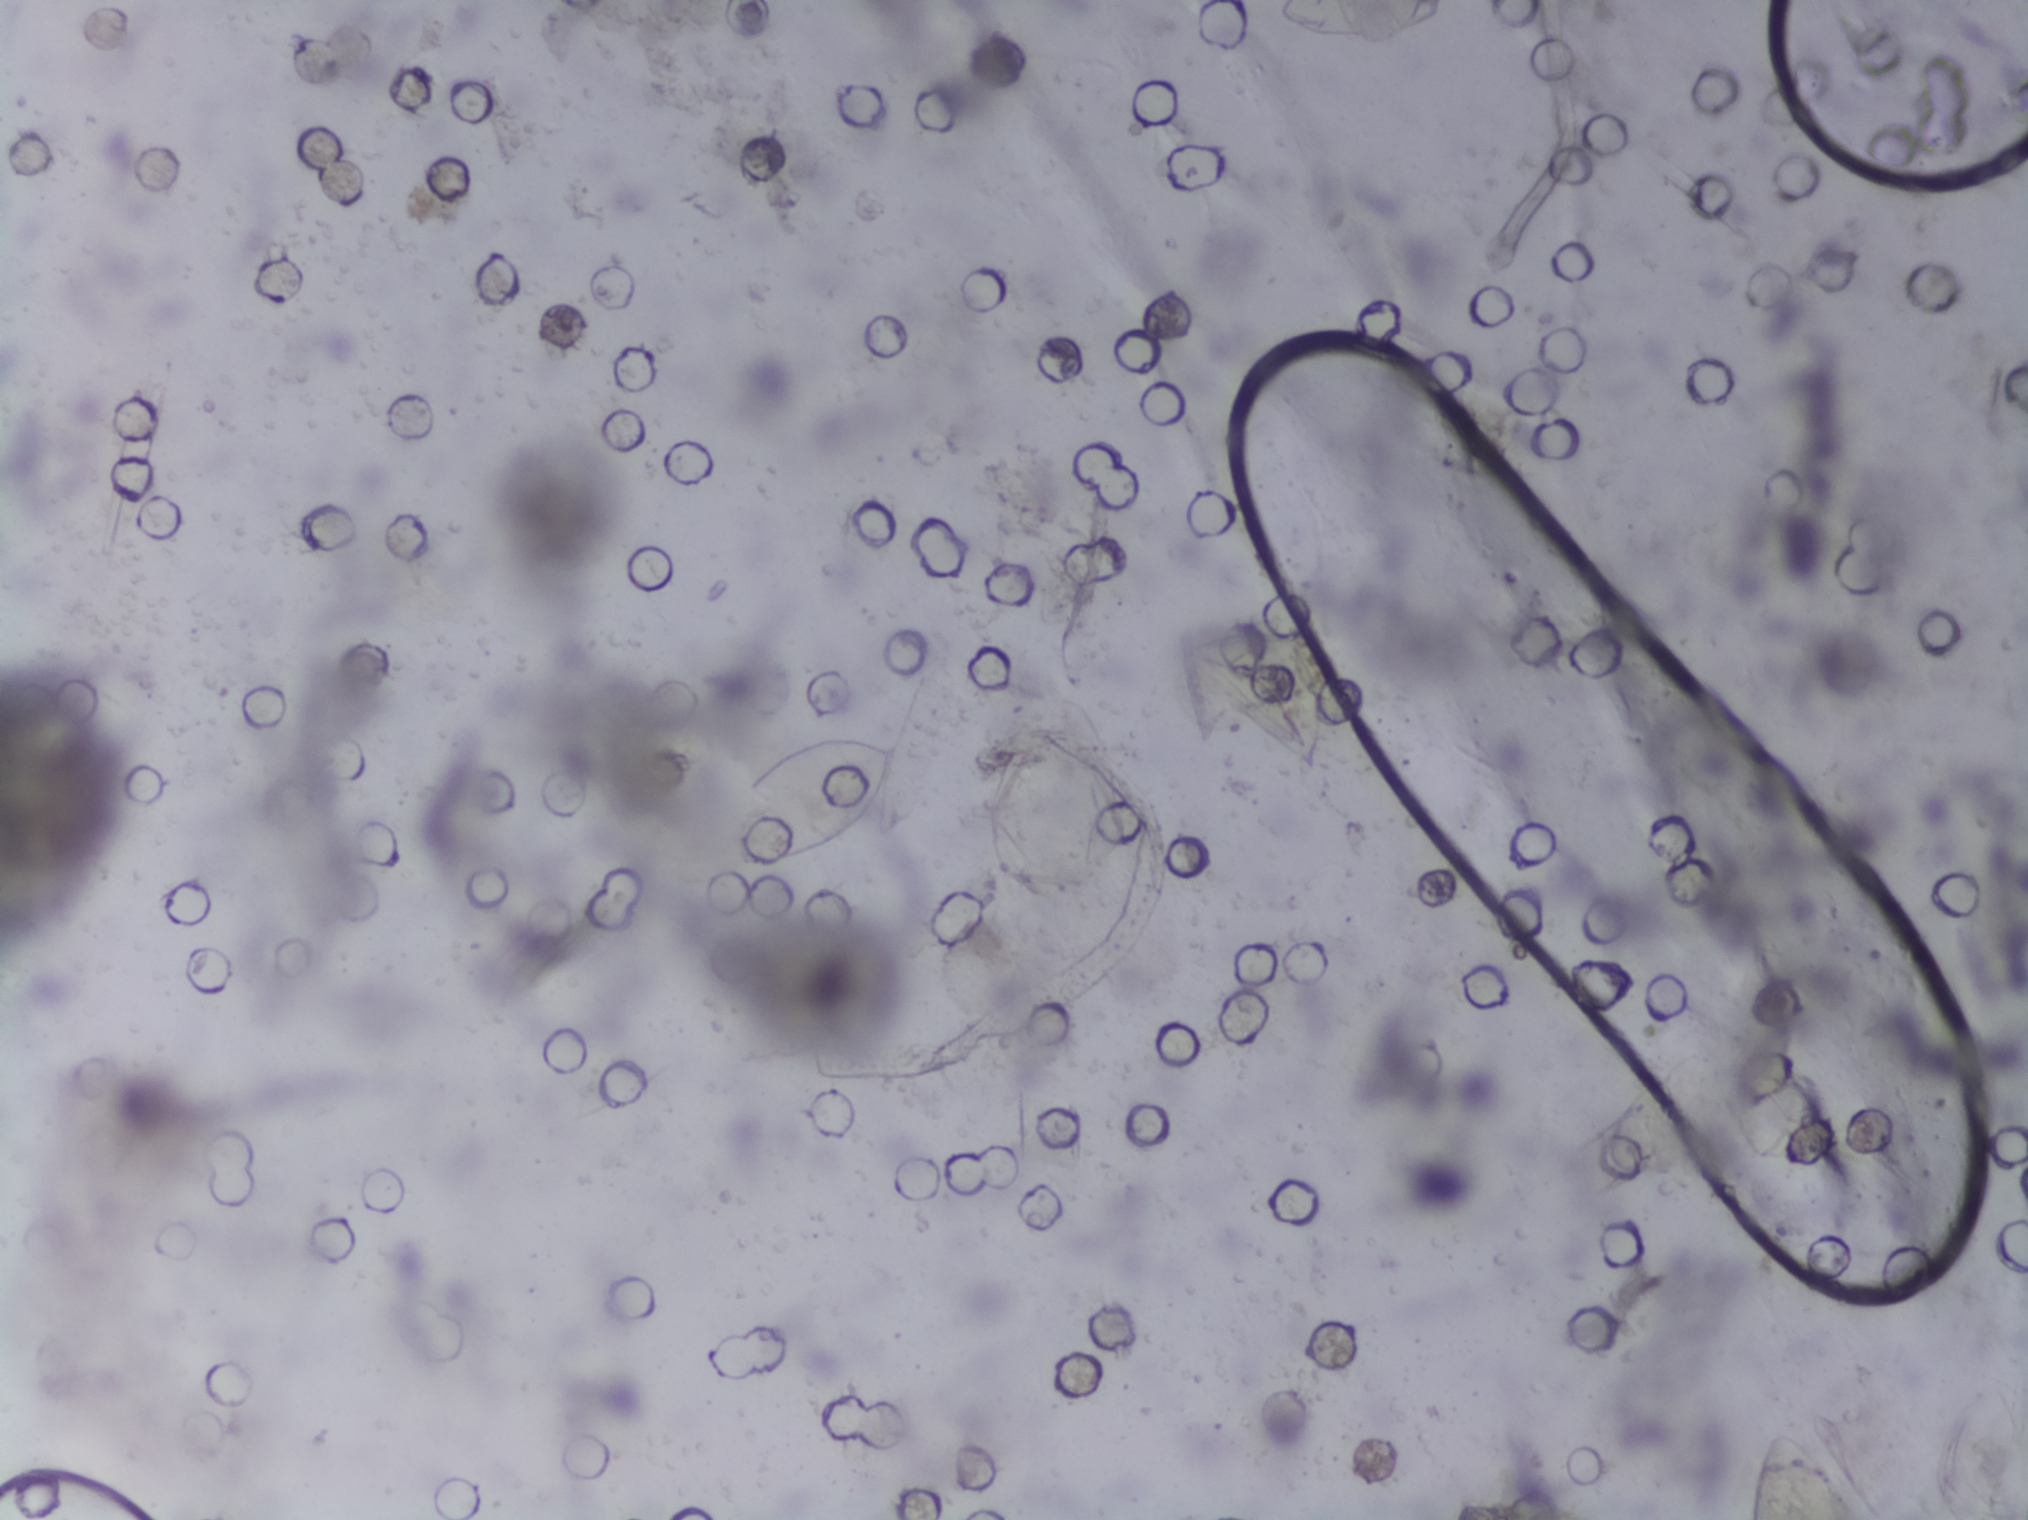
Photograph from an automated digital microscope: urine filter membrane, 4× objective. Field of view: about 1.5 mm wide and 1.1 mm high.
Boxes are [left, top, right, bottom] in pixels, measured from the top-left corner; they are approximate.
The expert annotation outlines Schistosoma eggs at [715, 730, 906, 871] and [1733, 1412, 1866, 1519] (reaching the bottom edge of the frame). A single outlined area may contain several eggs.